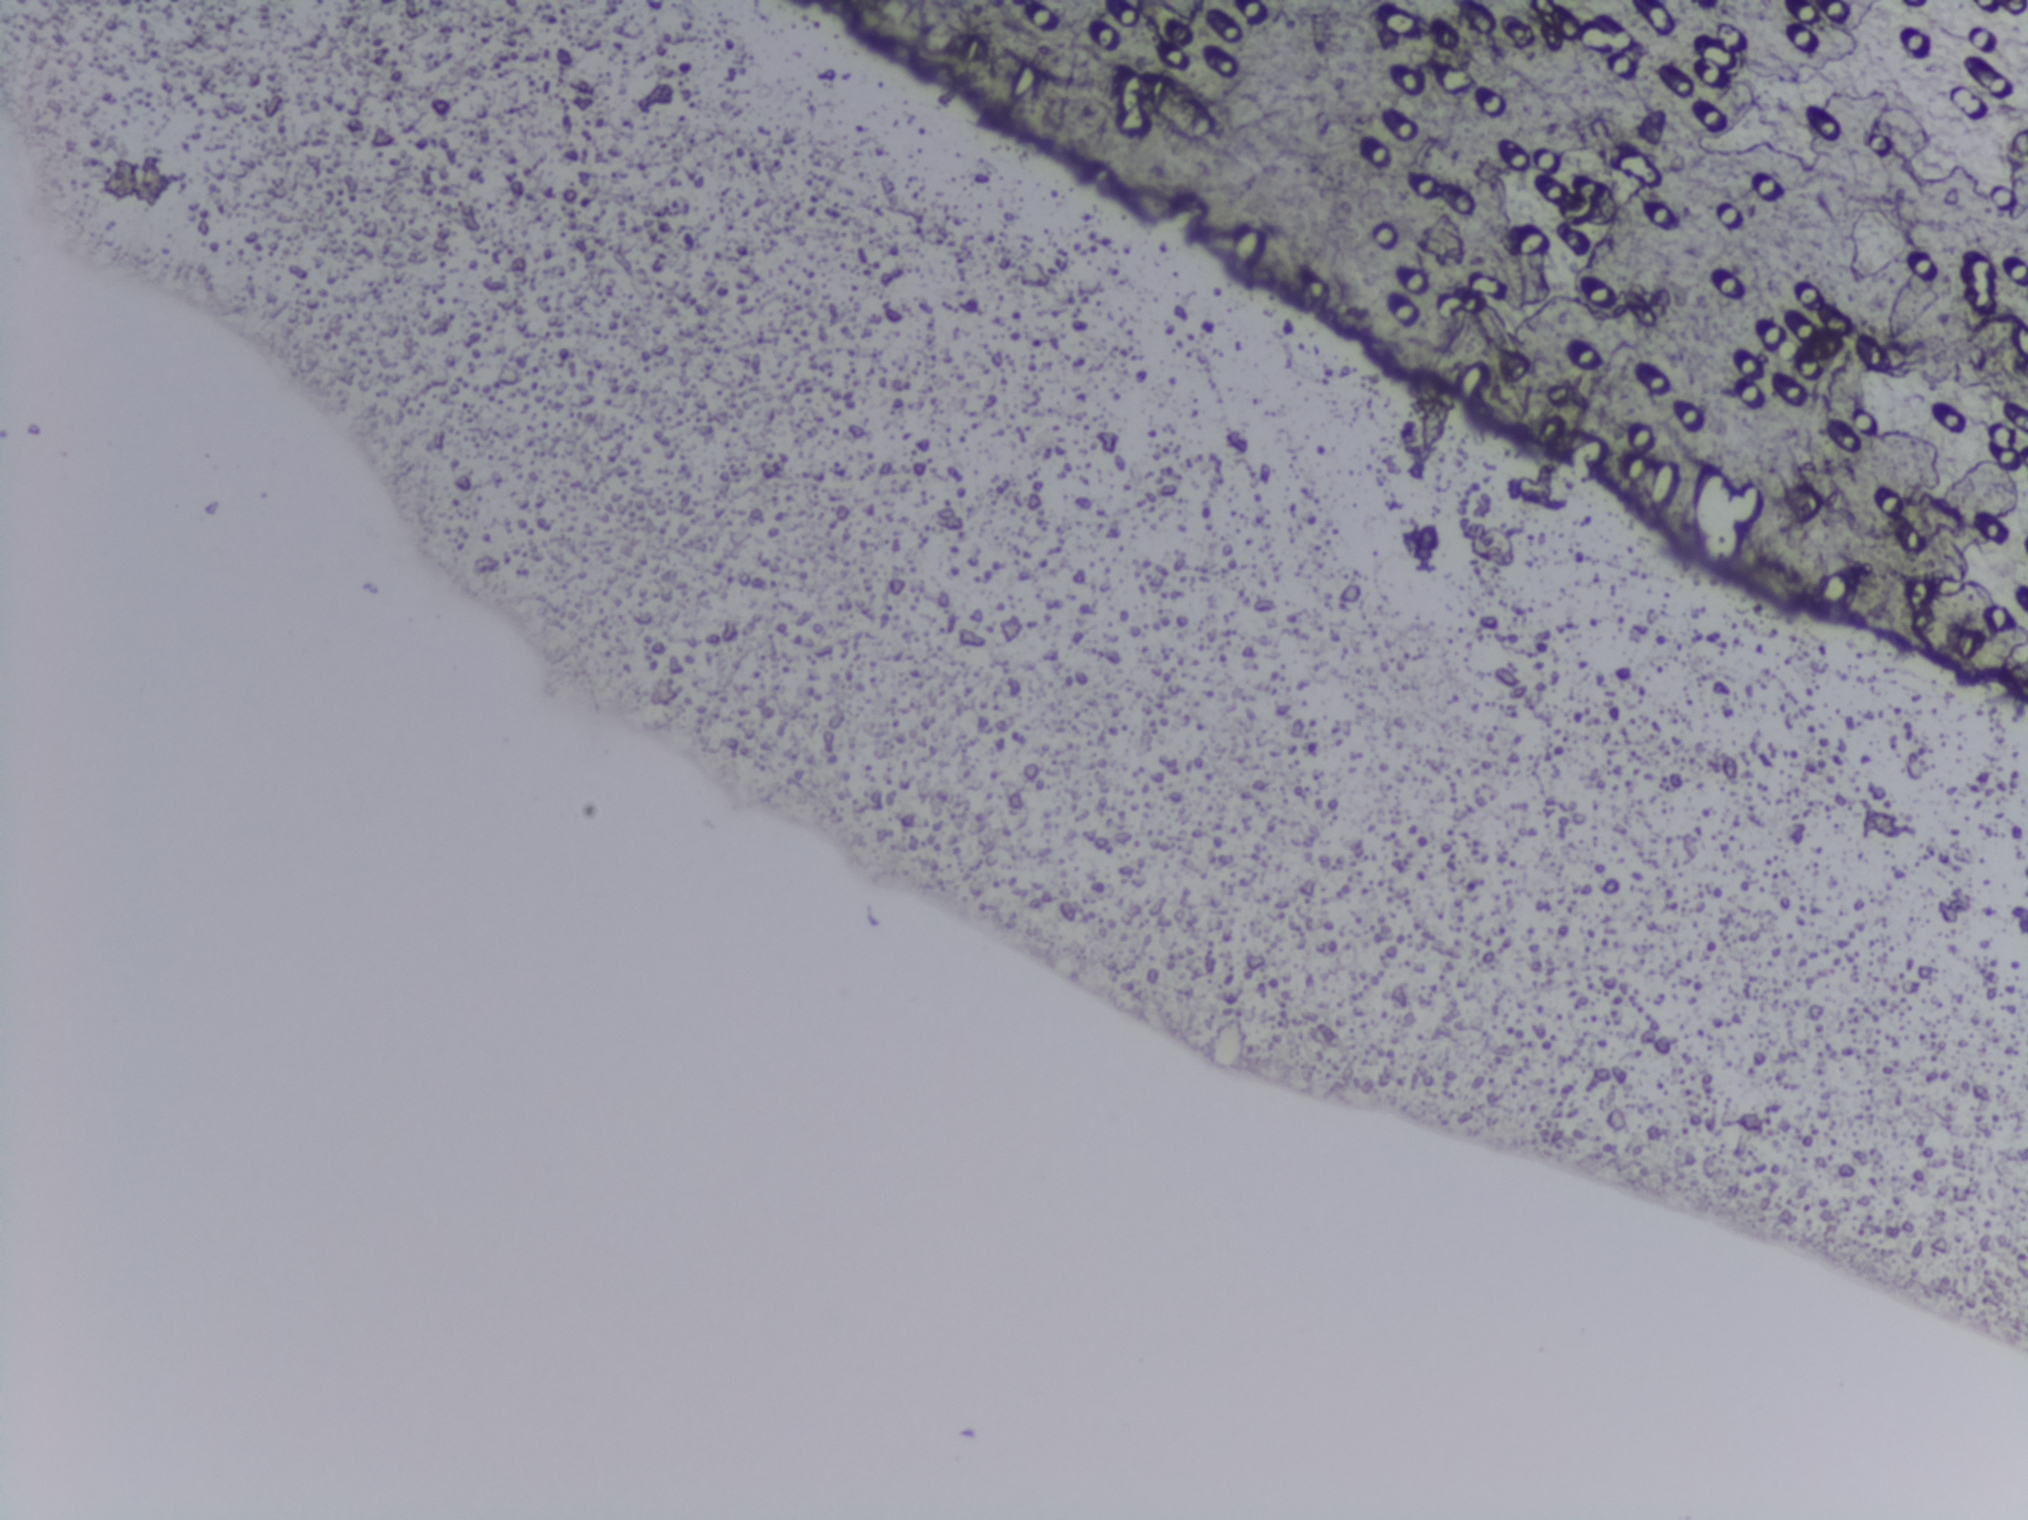
Photograph from an automated digital microscope: urine filter membrane, 4× objective.
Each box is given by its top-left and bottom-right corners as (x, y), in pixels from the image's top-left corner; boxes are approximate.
The expert annotation marks no Schistosoma egg in this field of view.